Photomicrograph of a urine filtration membrane, 4× objective. Field of view: about 1.5 mm wide and 1.1 mm high.
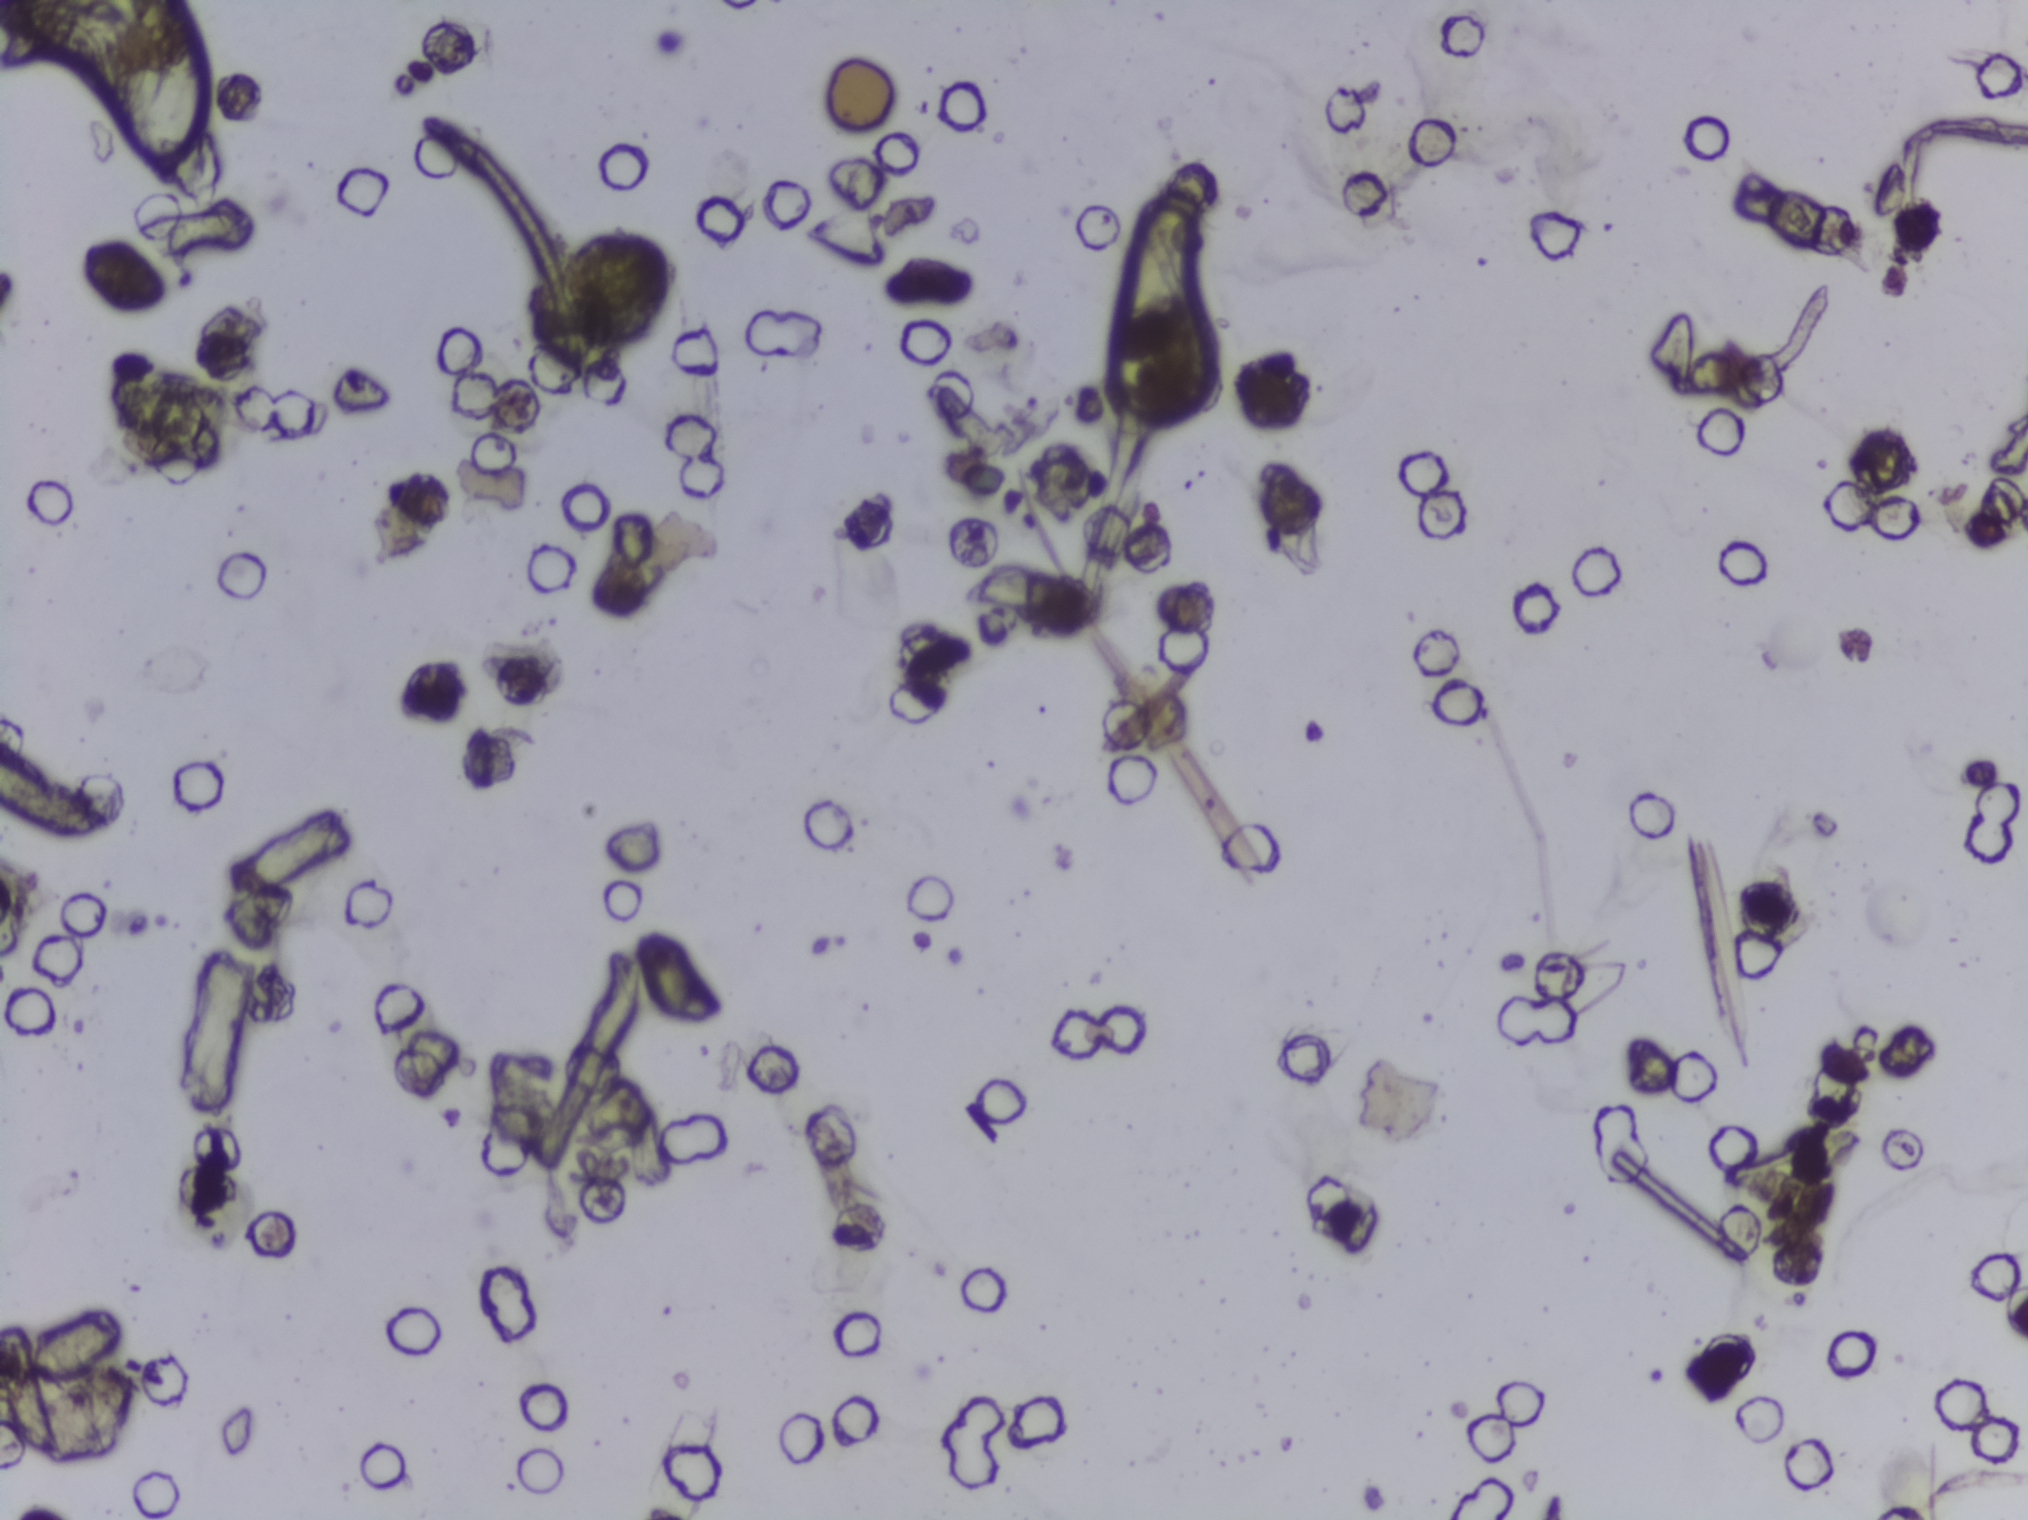
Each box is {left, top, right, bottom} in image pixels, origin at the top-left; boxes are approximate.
Schistosoma eggs, outlined areas: {120, 0, 210, 188} (reaching the top edge of the frame). Eggs that touch can end up inside the same outlined area.